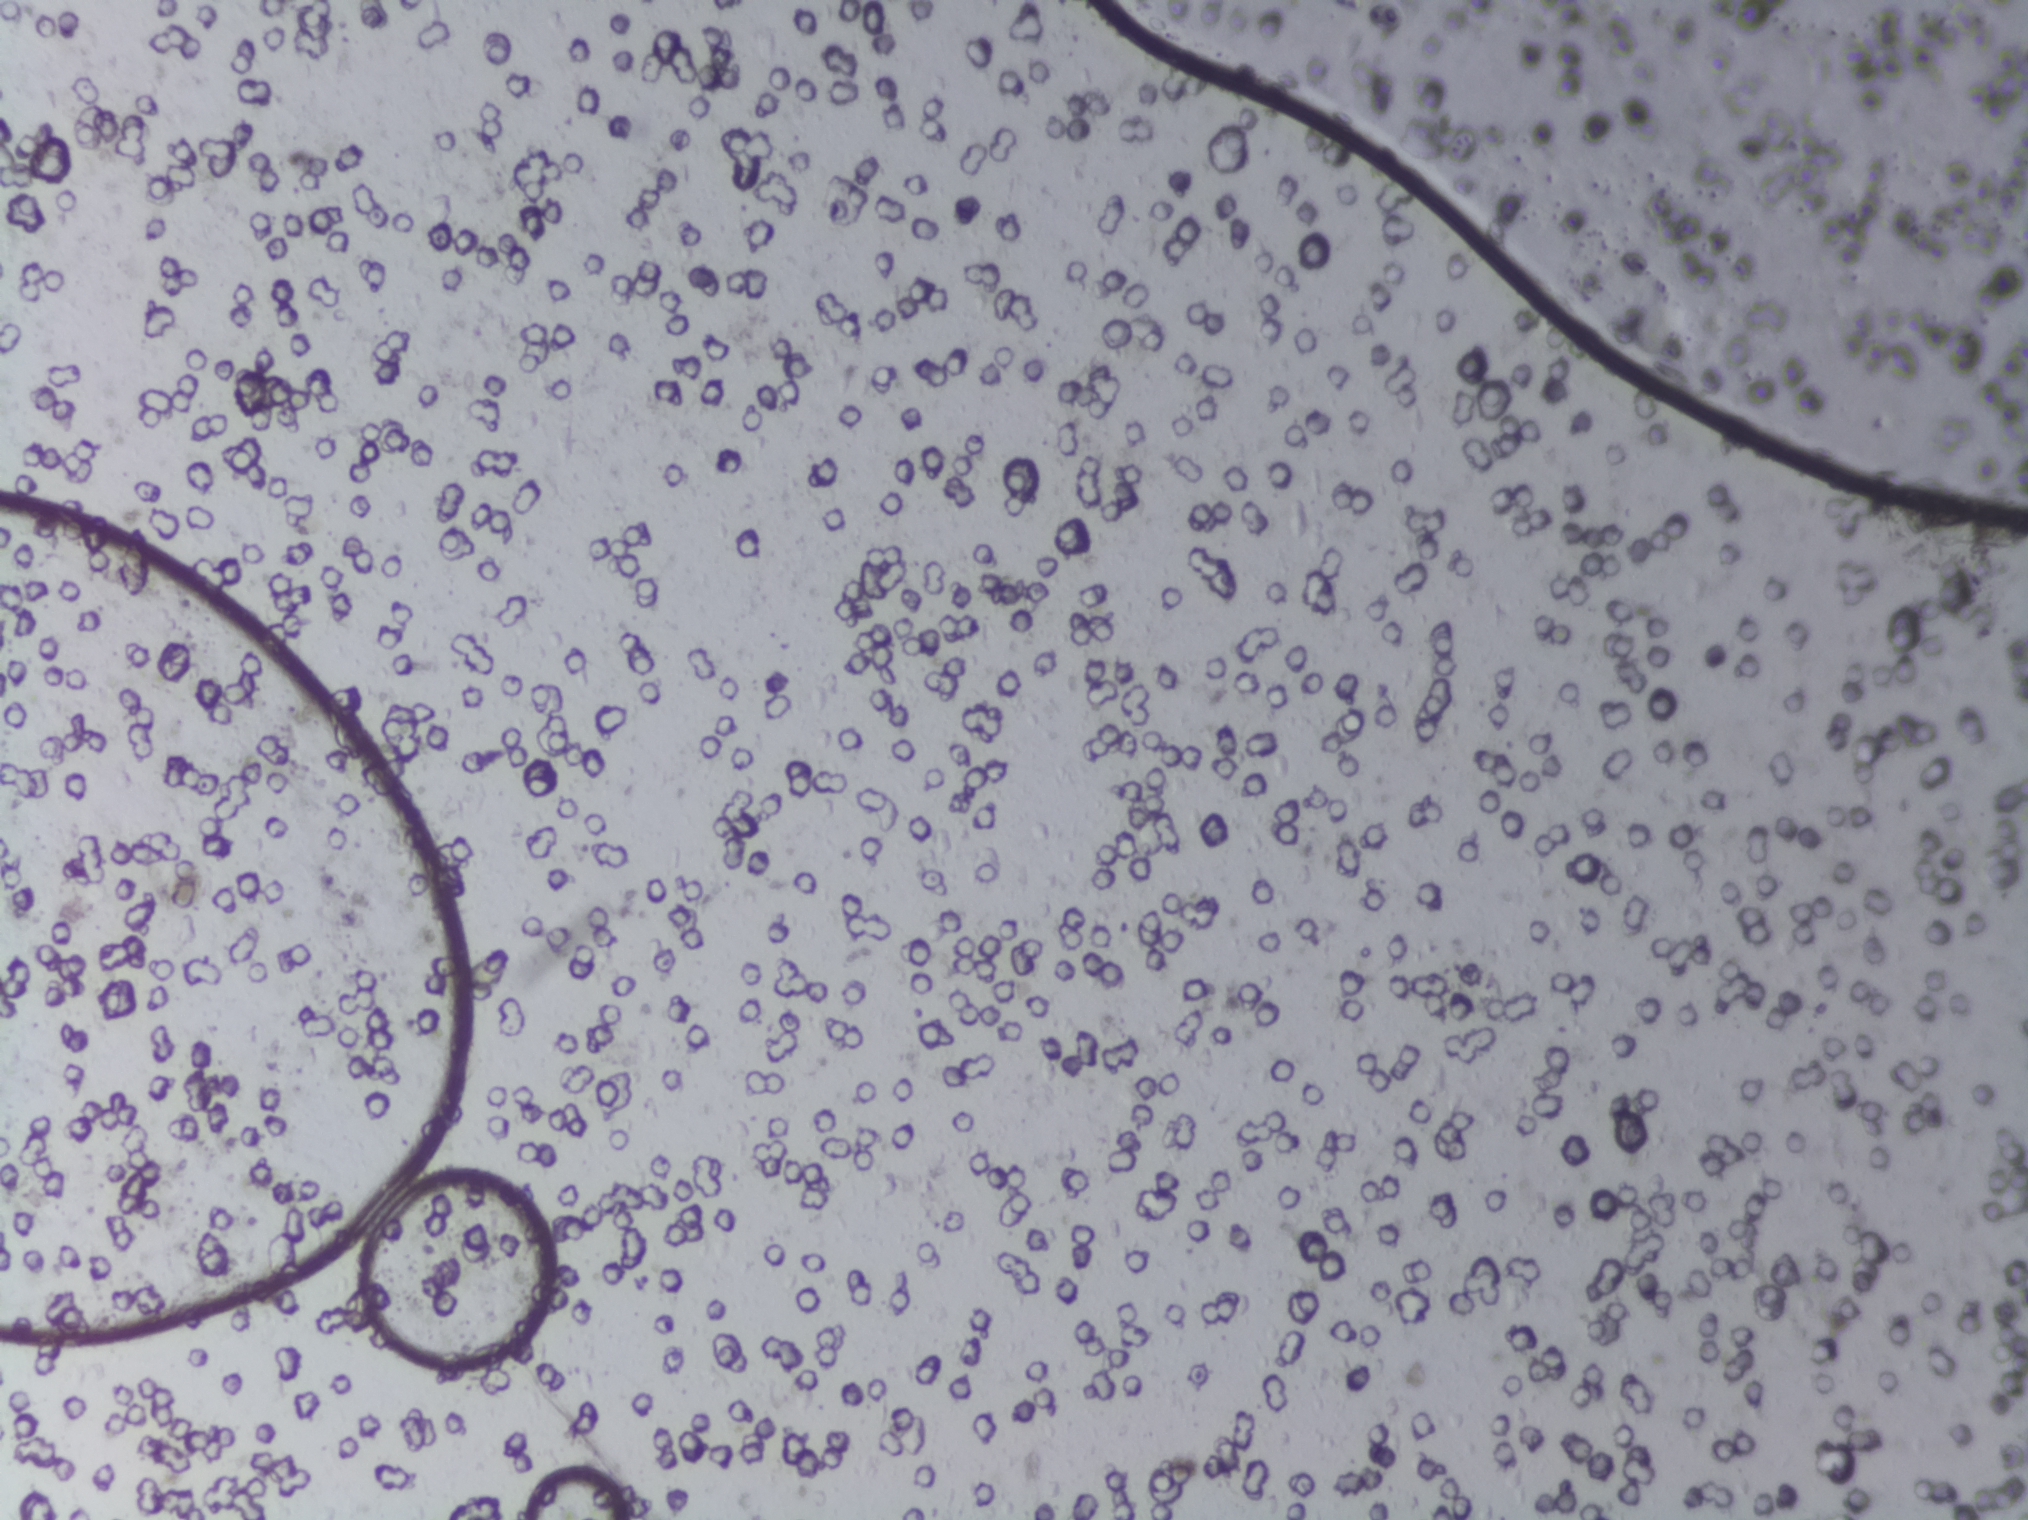
One field of view of a urine filter membrane, 4× objective, 2028 × 1520 pixels. The field of view is about 1.5 mm × 1.1 mm.
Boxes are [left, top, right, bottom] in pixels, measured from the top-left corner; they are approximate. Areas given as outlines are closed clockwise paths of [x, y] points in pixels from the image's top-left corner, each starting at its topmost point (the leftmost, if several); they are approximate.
The expert annotation outlines no Schistosoma egg in this image.